Photograph from an automated digital microscope: urine filter membrane, 4× objective.
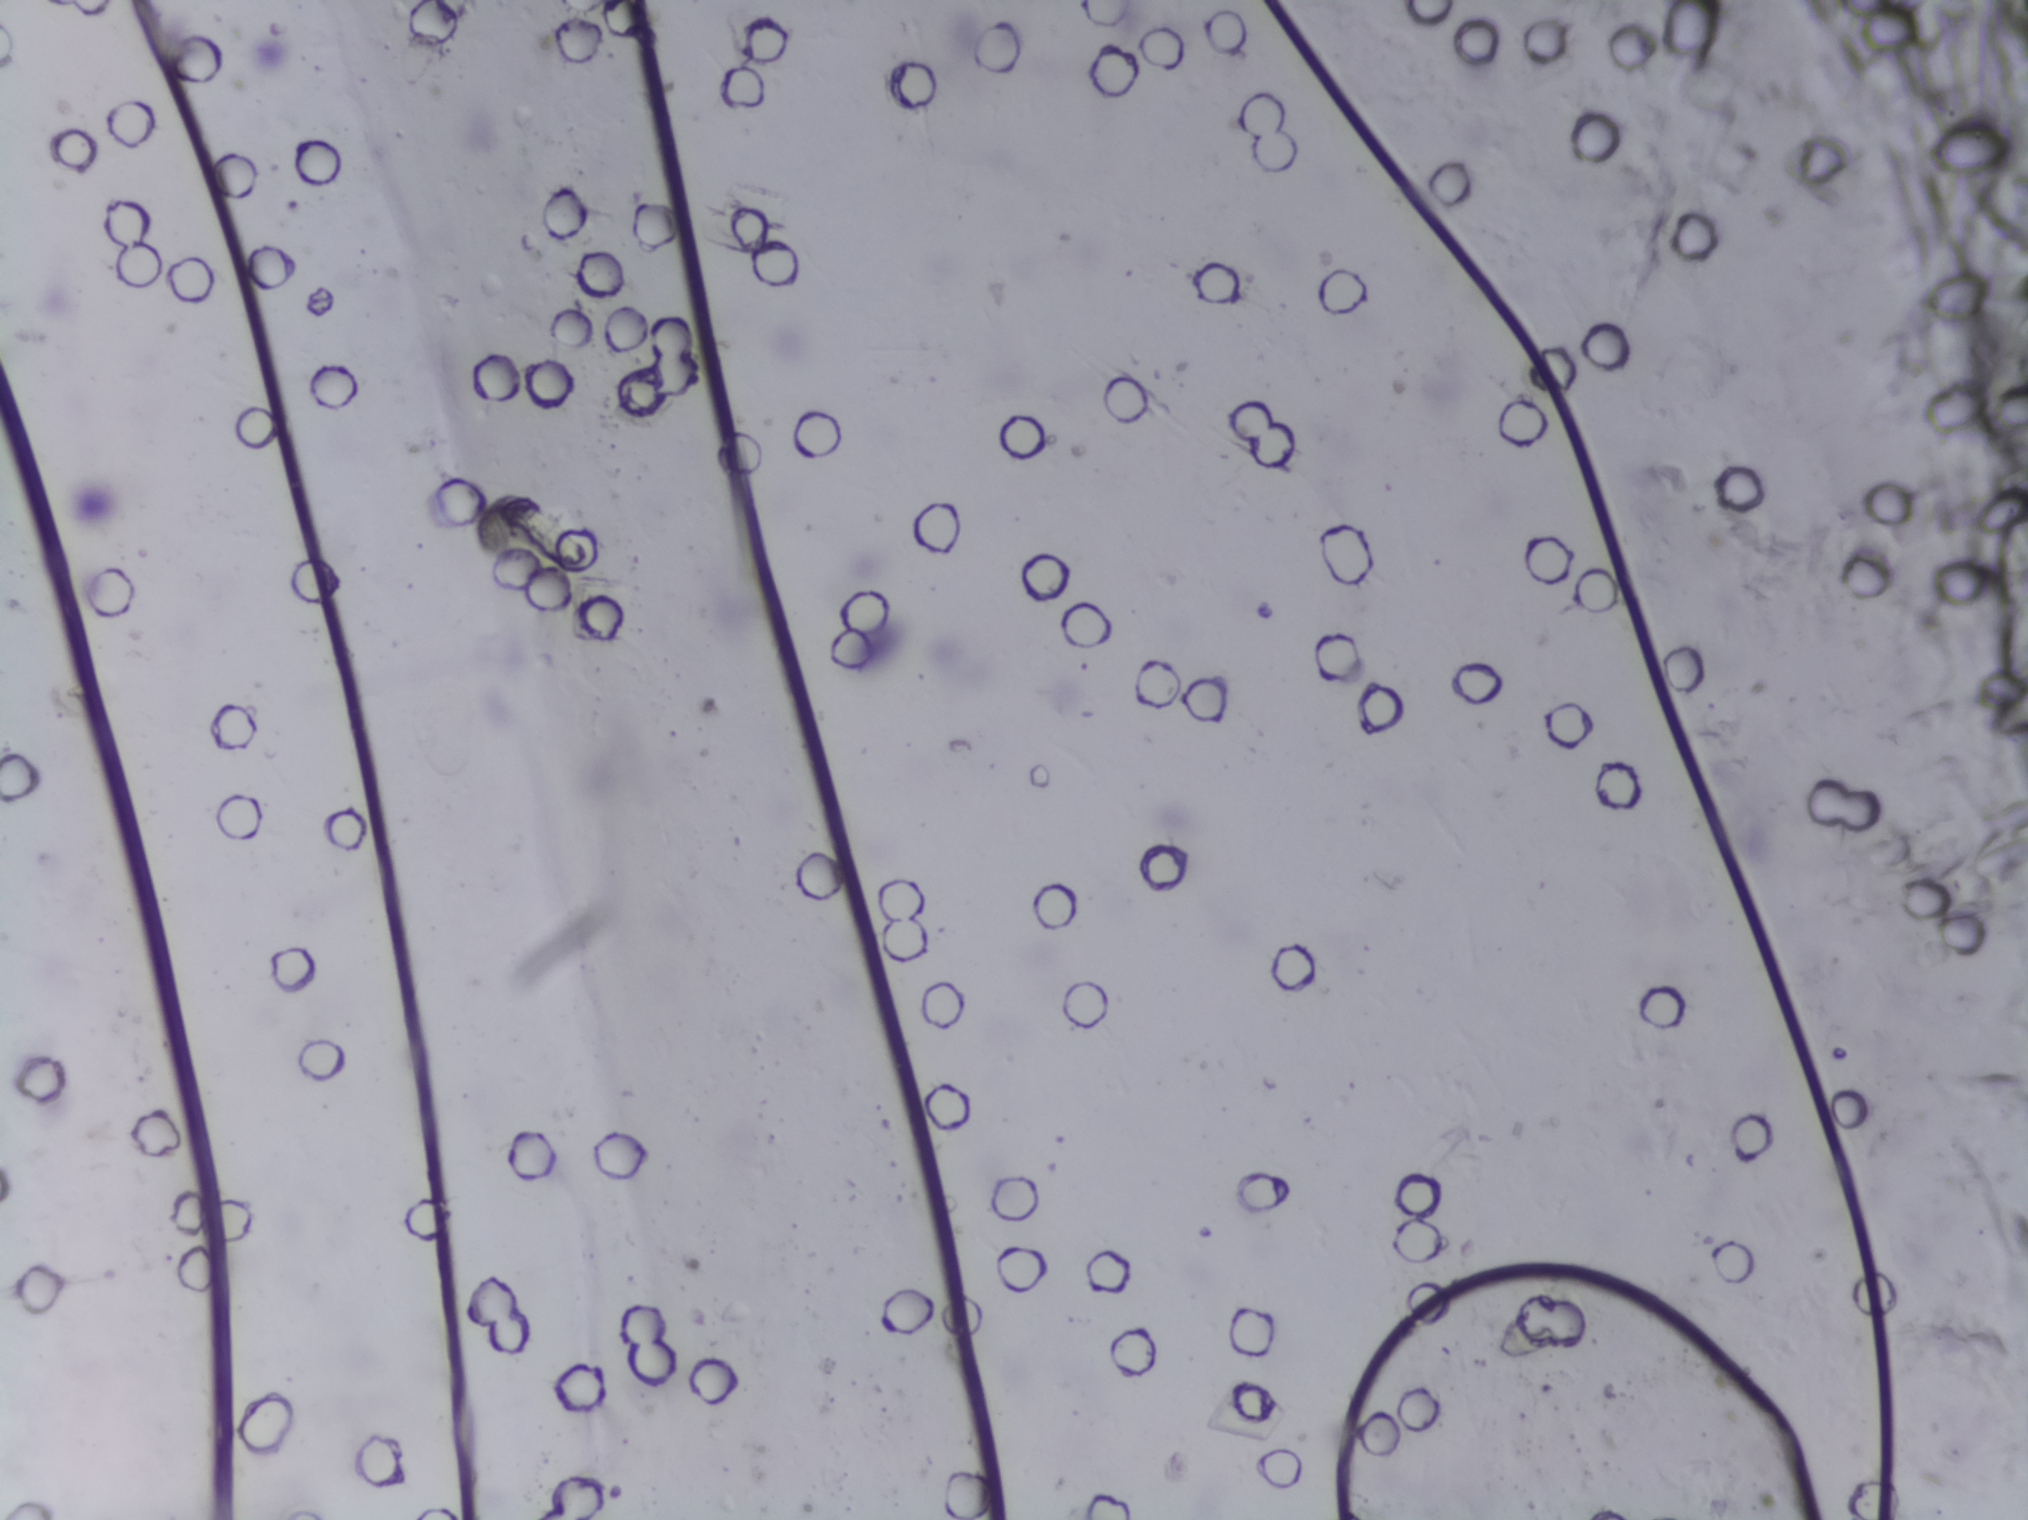
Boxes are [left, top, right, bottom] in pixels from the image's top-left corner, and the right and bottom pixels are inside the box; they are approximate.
No area of this image was outlined as a Schistosoma egg.